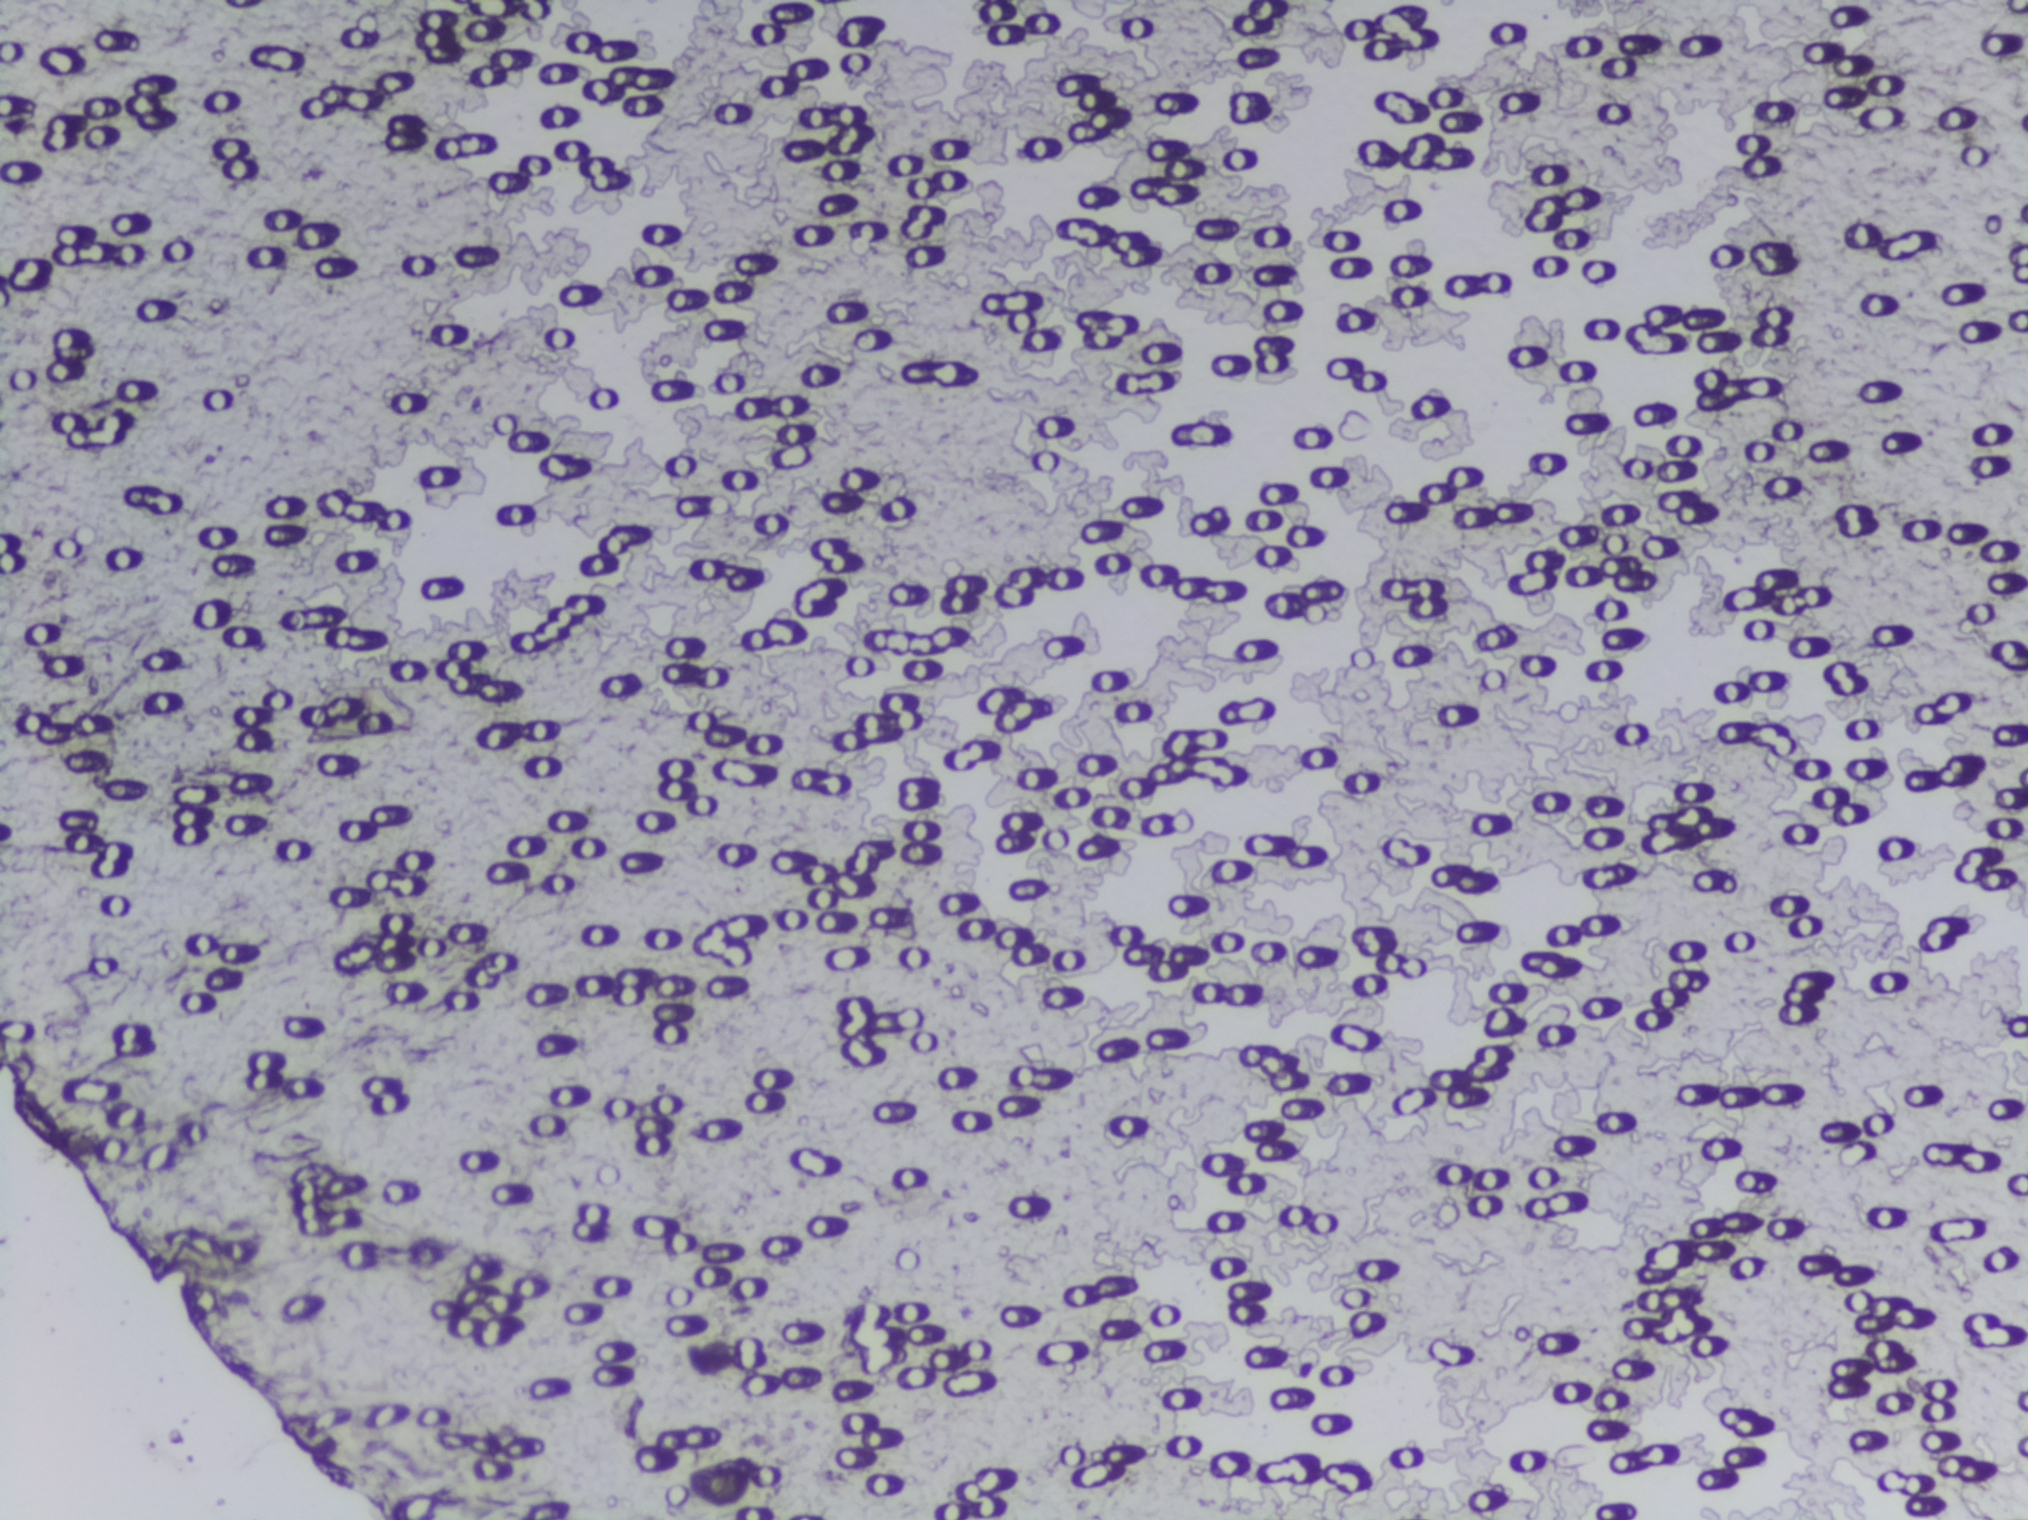
Urine filtration membrane under a 4× objective, photographed by an automated digital microscope.
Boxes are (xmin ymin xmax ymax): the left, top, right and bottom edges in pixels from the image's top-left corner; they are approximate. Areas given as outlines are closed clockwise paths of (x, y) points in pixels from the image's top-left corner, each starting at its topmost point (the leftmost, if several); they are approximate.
No area of this image was outlined as a Schistosoma egg.